Microscope photograph (4× objective) of a membrane that a urine sample was filtered through. The image covers about 1.5 × 1.1 mm of the membrane.
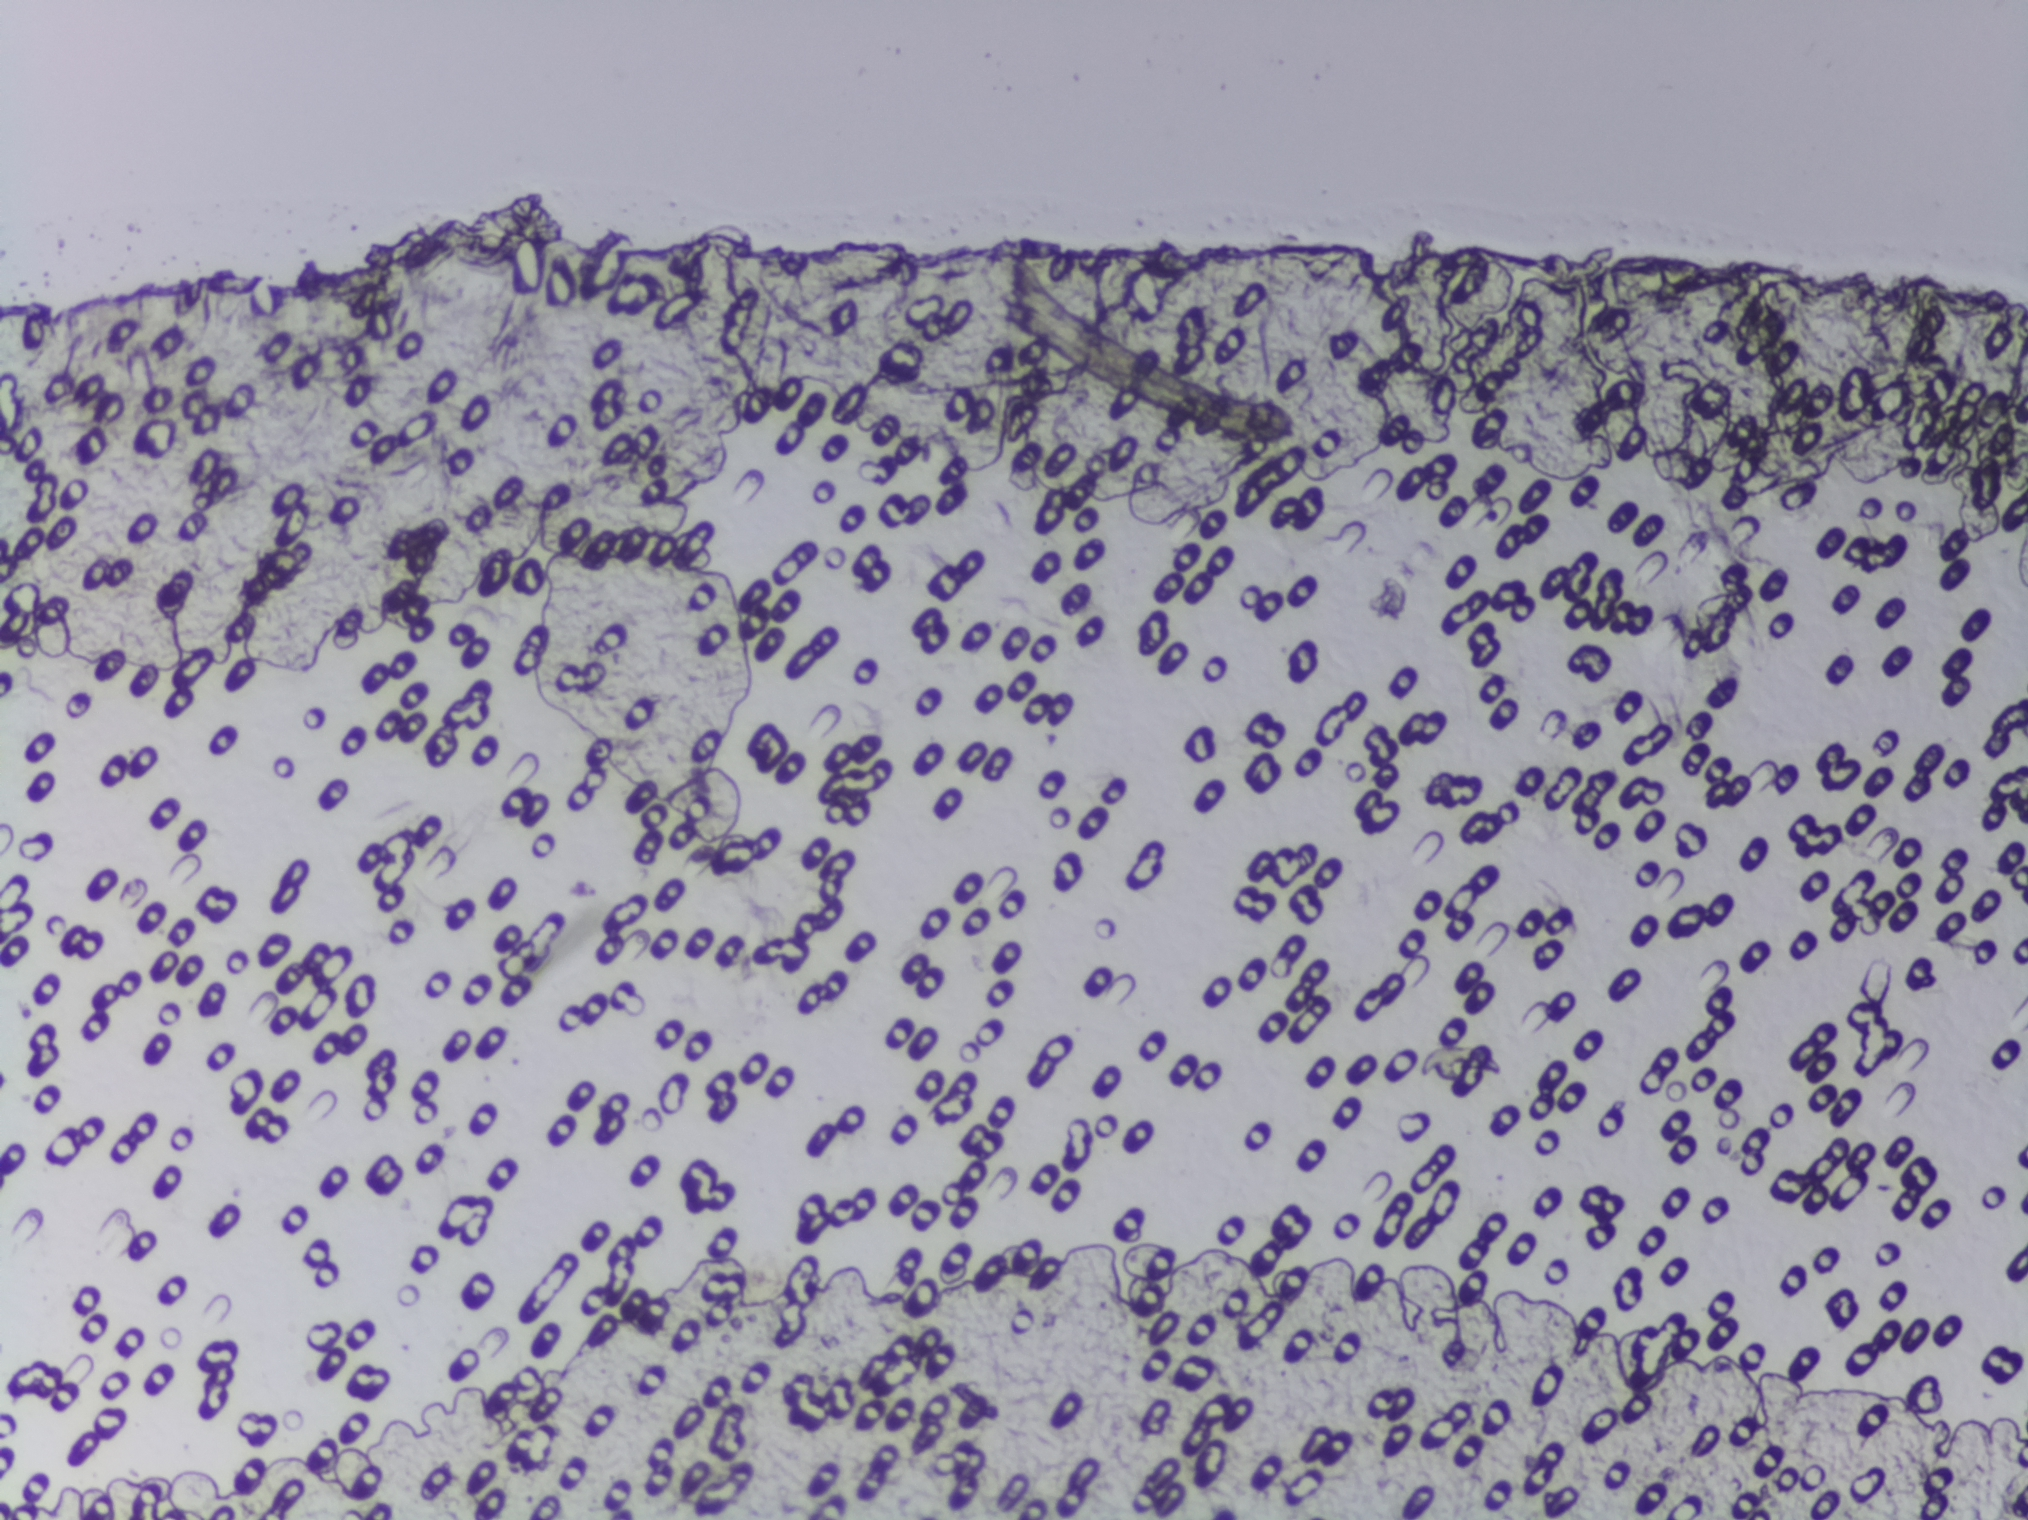
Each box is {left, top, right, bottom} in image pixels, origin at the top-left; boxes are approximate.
The expert annotation marks no Schistosoma egg in this field of view.